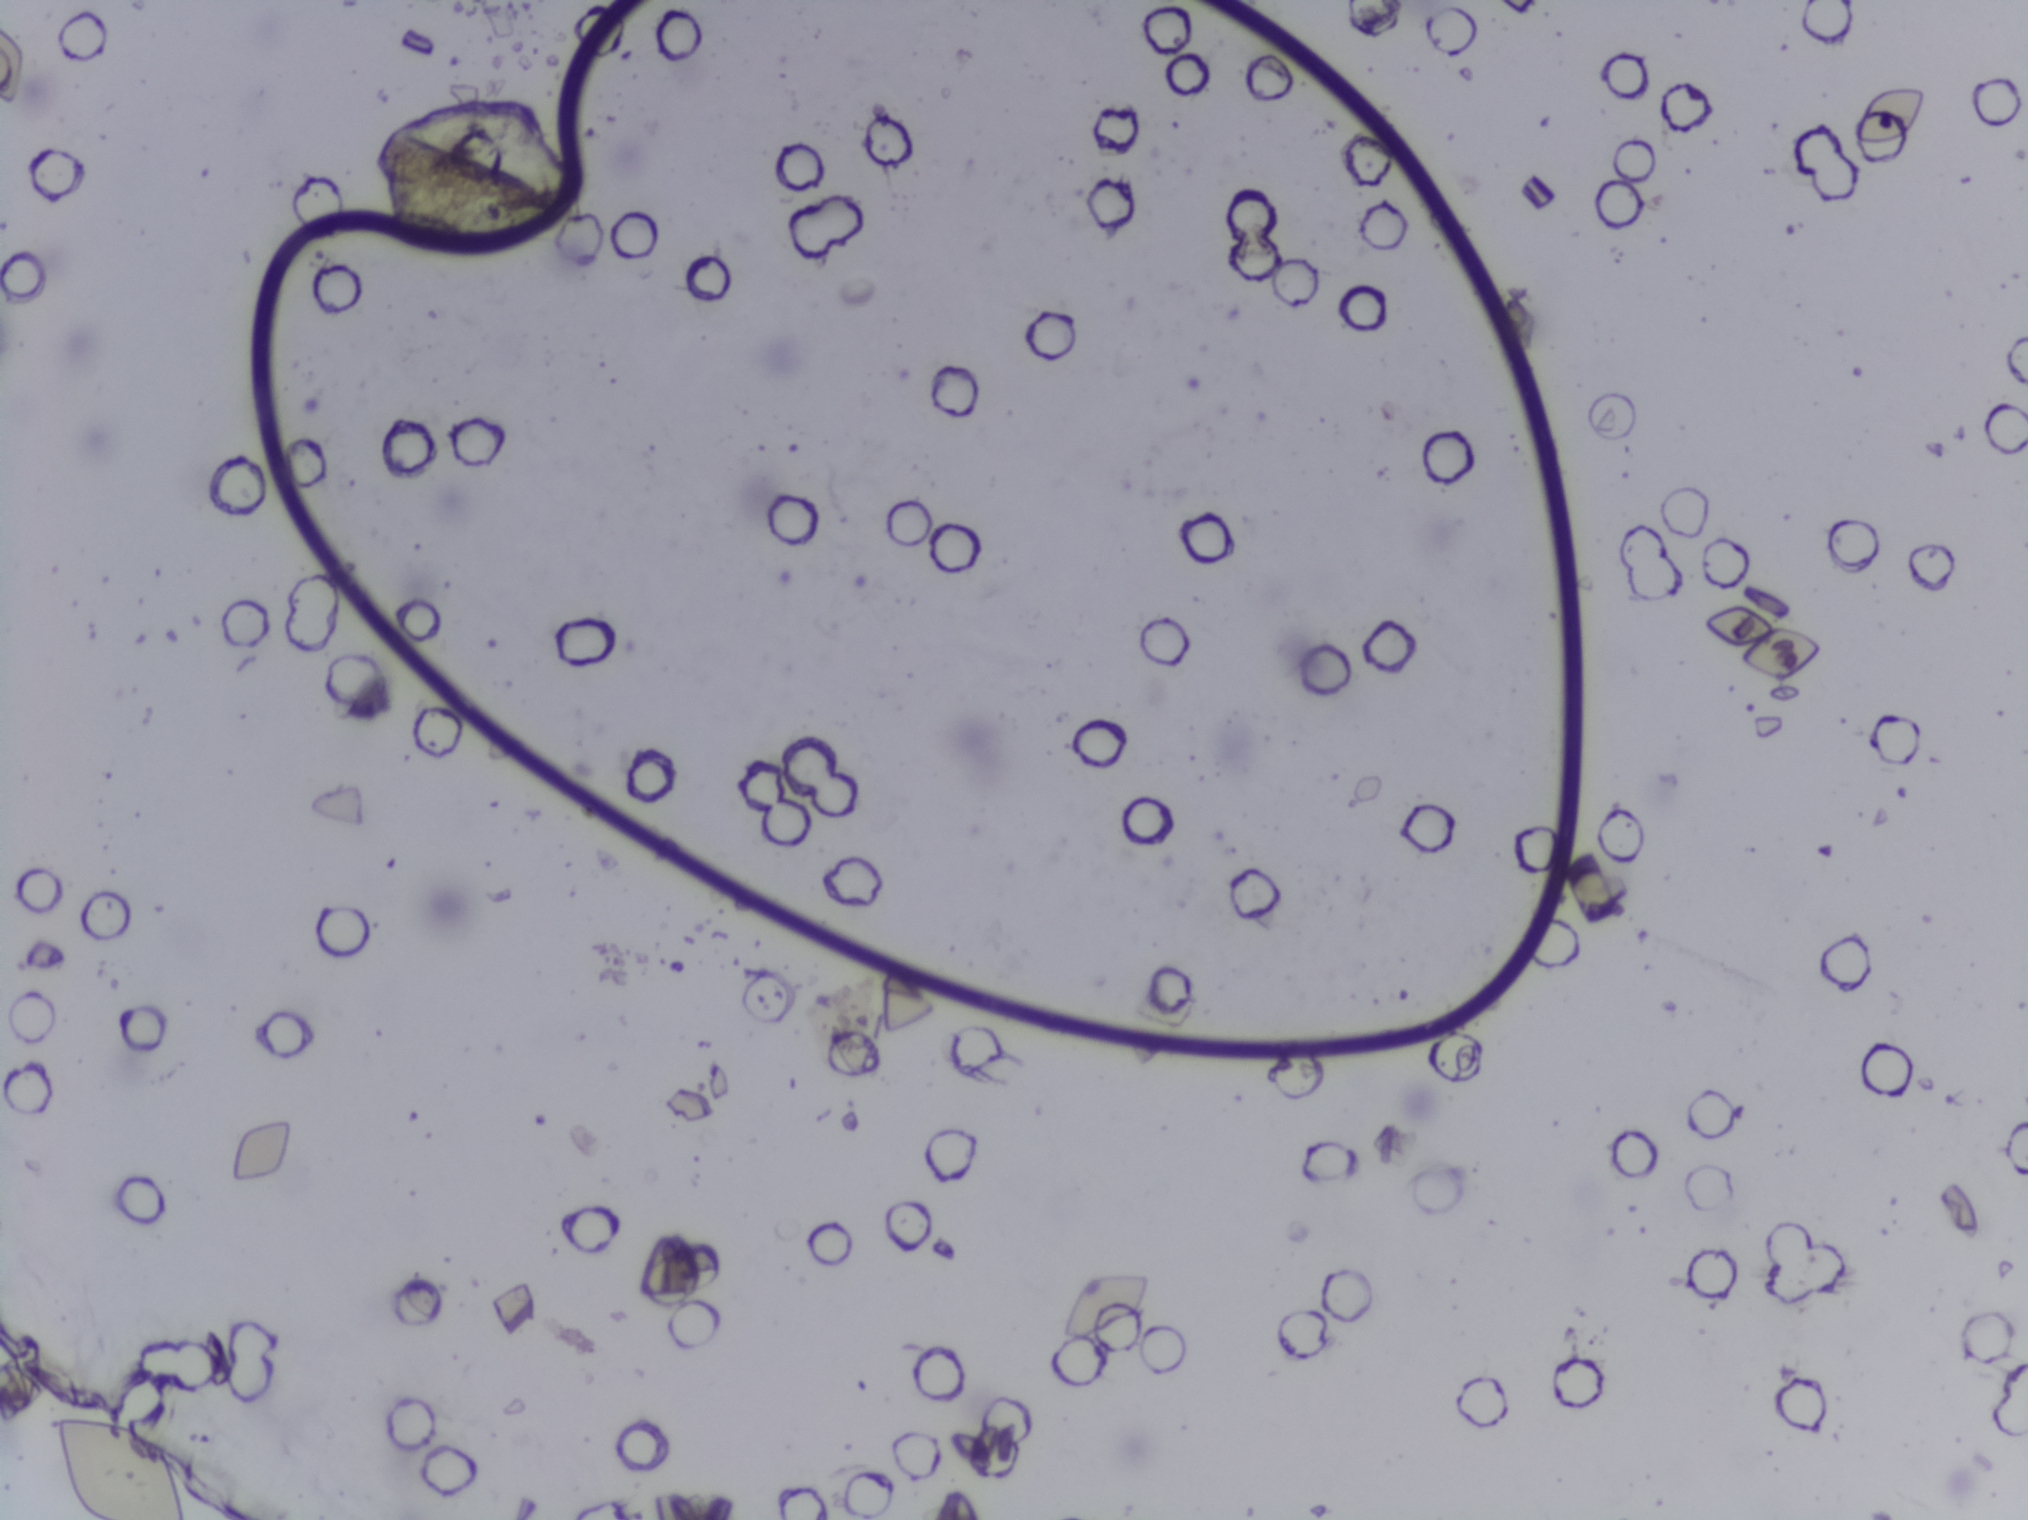
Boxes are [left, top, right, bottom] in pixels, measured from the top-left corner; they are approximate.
Schistosoma eggs: none outlined.
Microscope photograph (4× objective) of a membrane that a urine sample was filtered through.